Photograph from an automated digital microscope: urine filter membrane, 4× objective. Field of view: about 1.5 mm wide and 1.1 mm high.
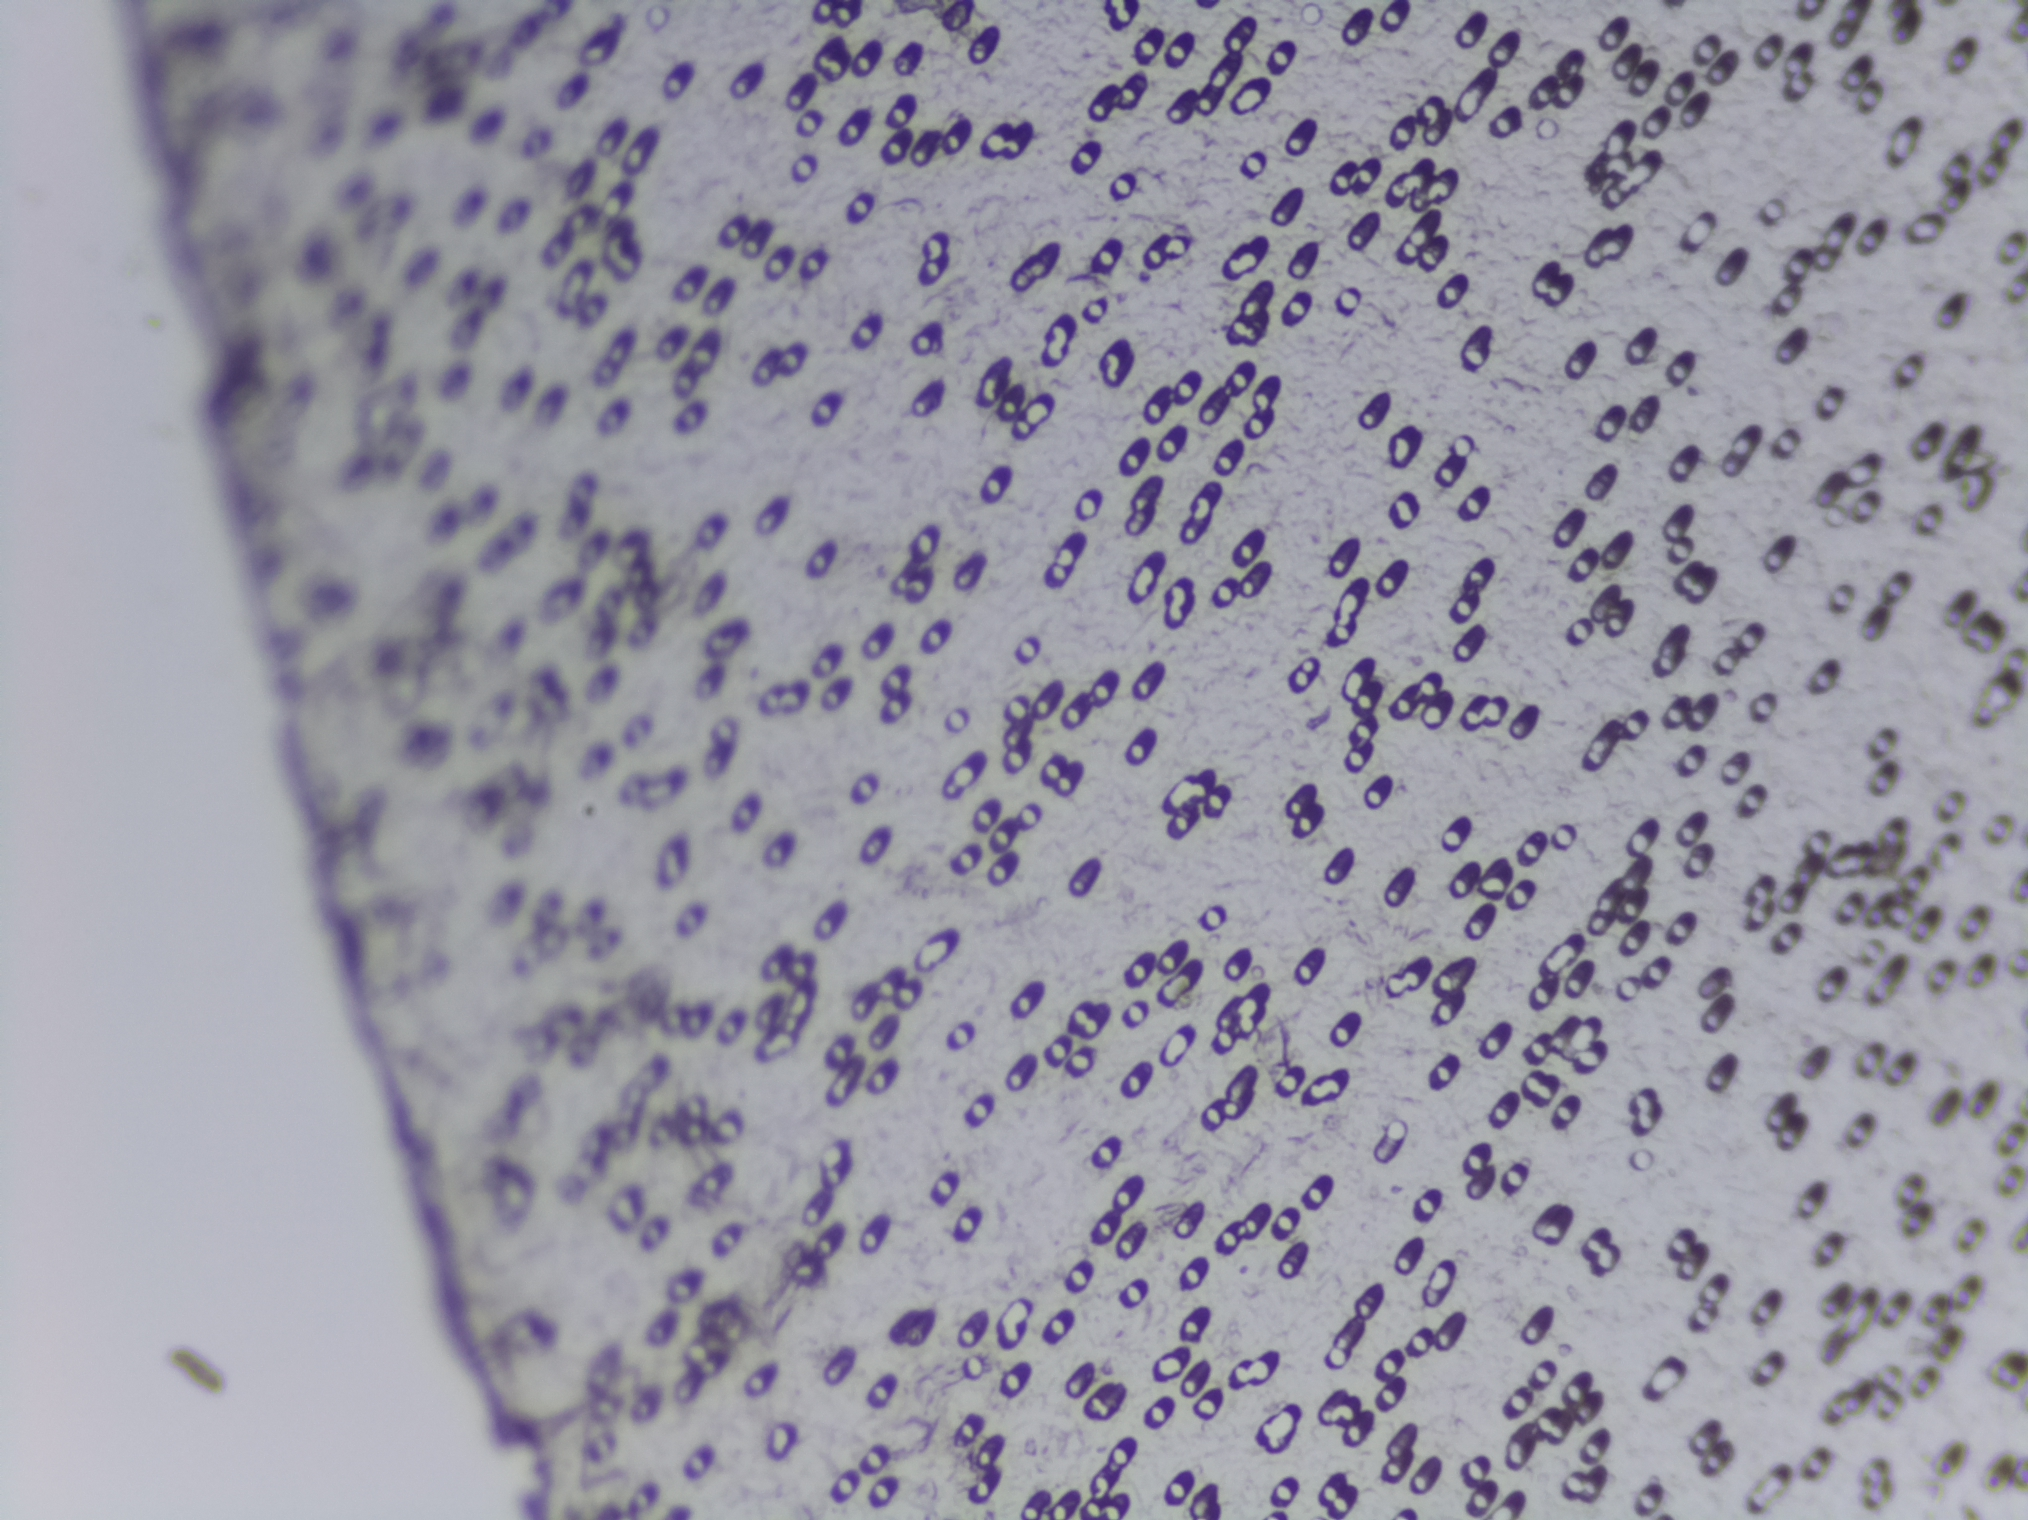
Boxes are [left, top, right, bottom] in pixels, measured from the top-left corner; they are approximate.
The expert annotation marks no Schistosoma egg in this field of view.